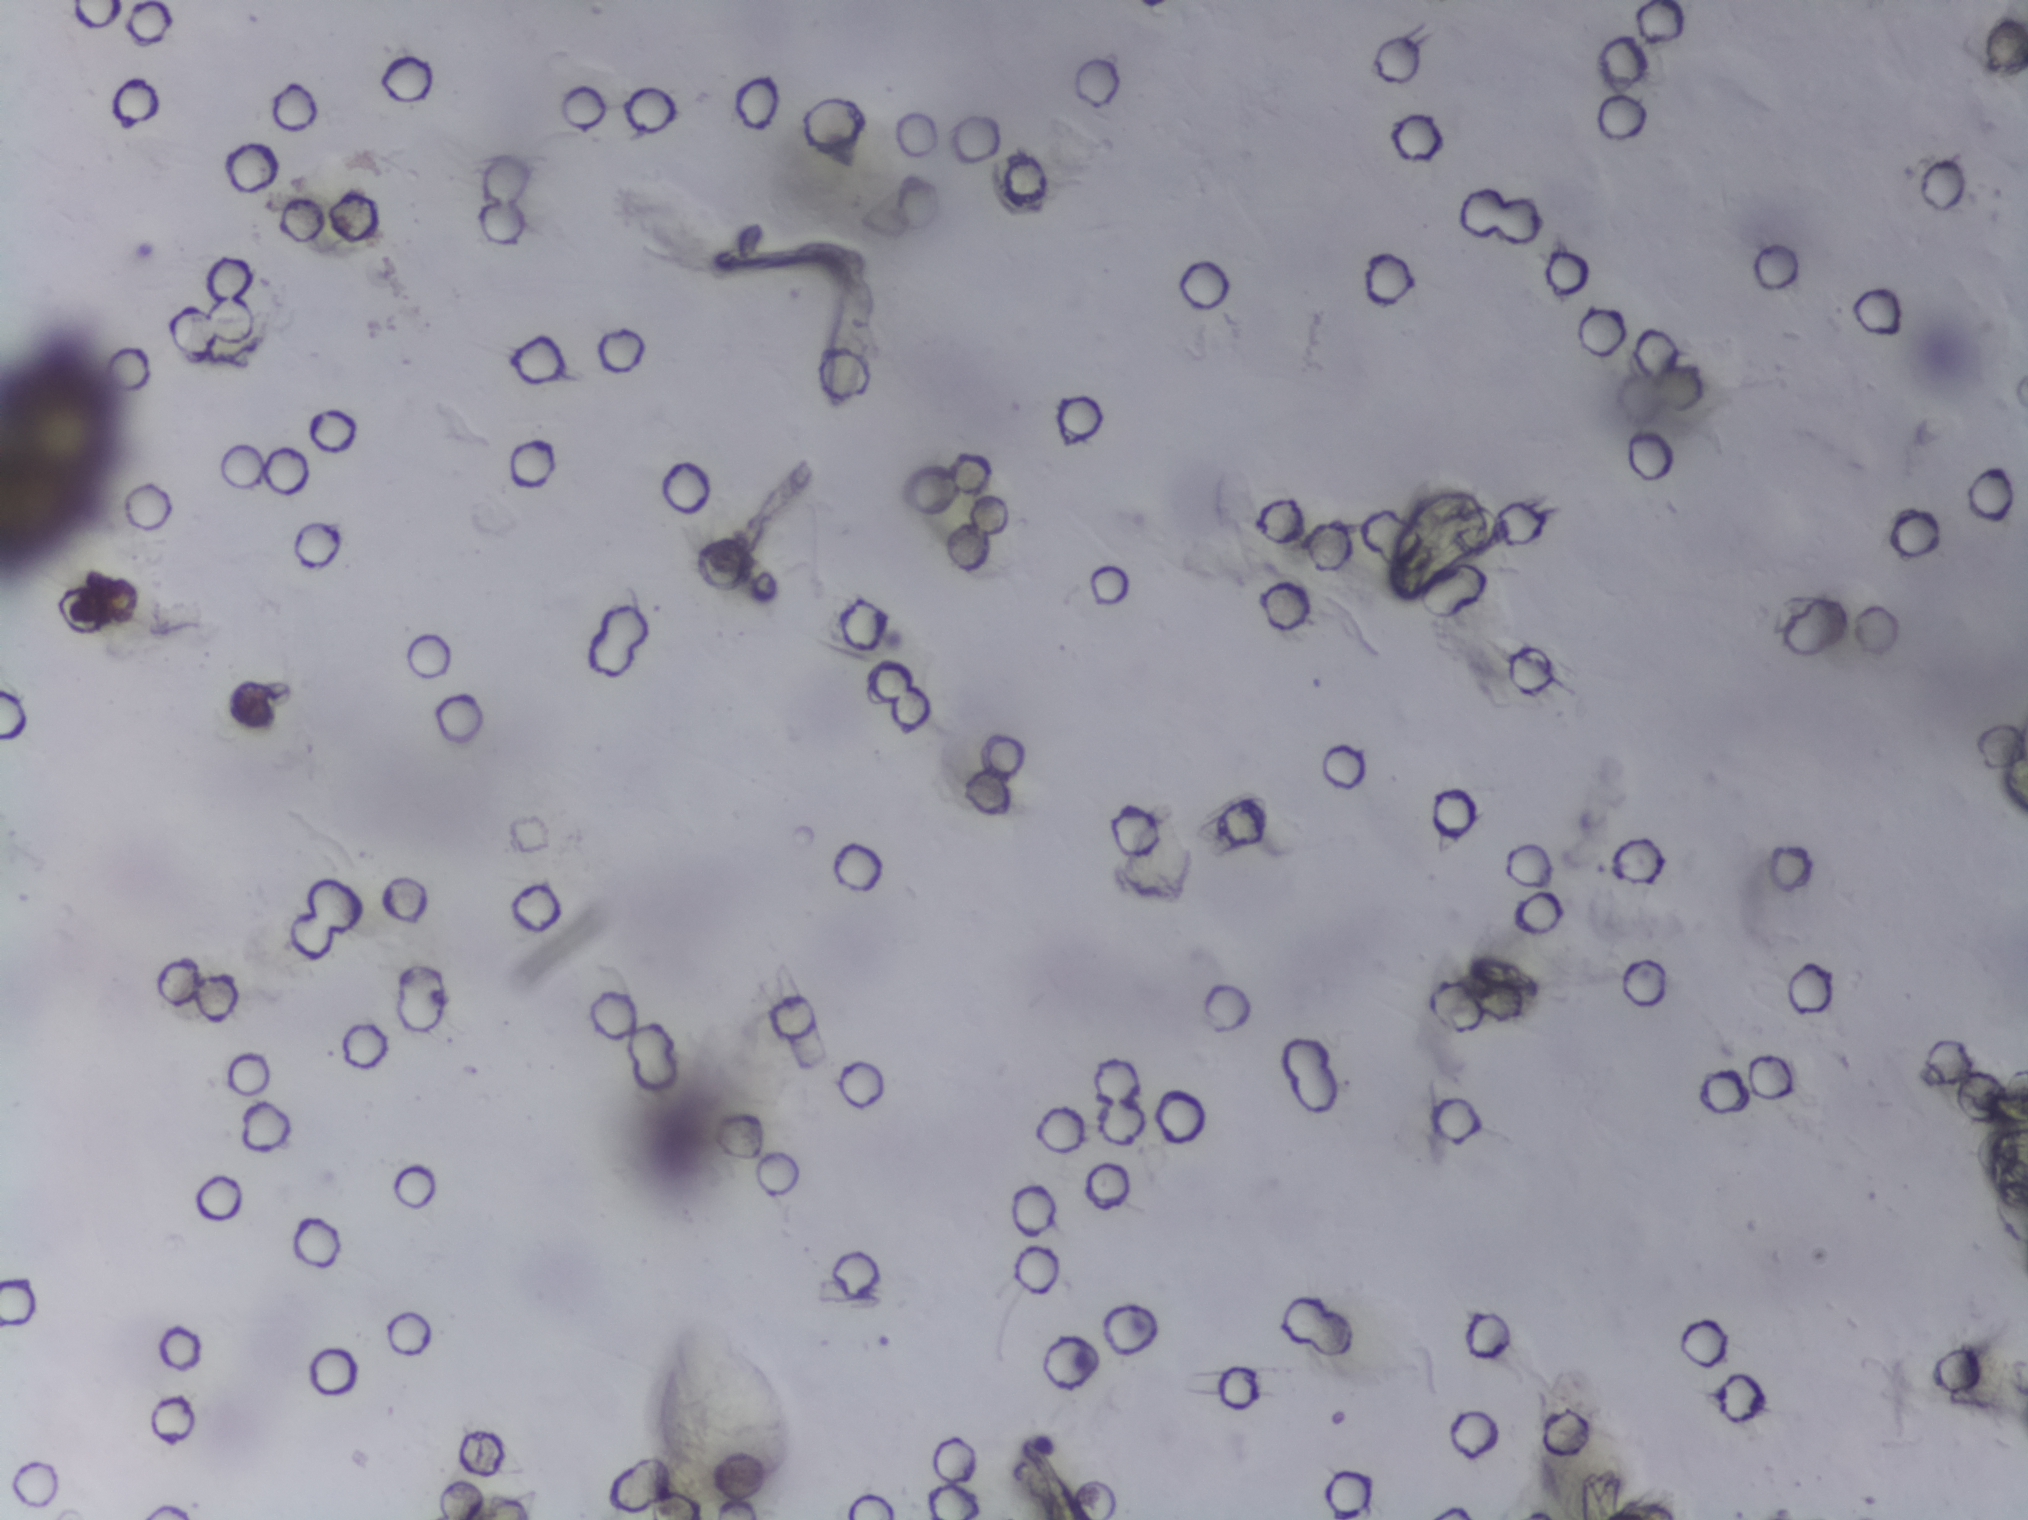
Urine filter membrane photographed through a 4× microscope objective.
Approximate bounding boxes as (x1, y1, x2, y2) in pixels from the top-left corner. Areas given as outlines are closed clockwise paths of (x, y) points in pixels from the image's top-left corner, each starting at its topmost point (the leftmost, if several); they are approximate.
The expert annotation marks no Schistosoma egg in this field of view.